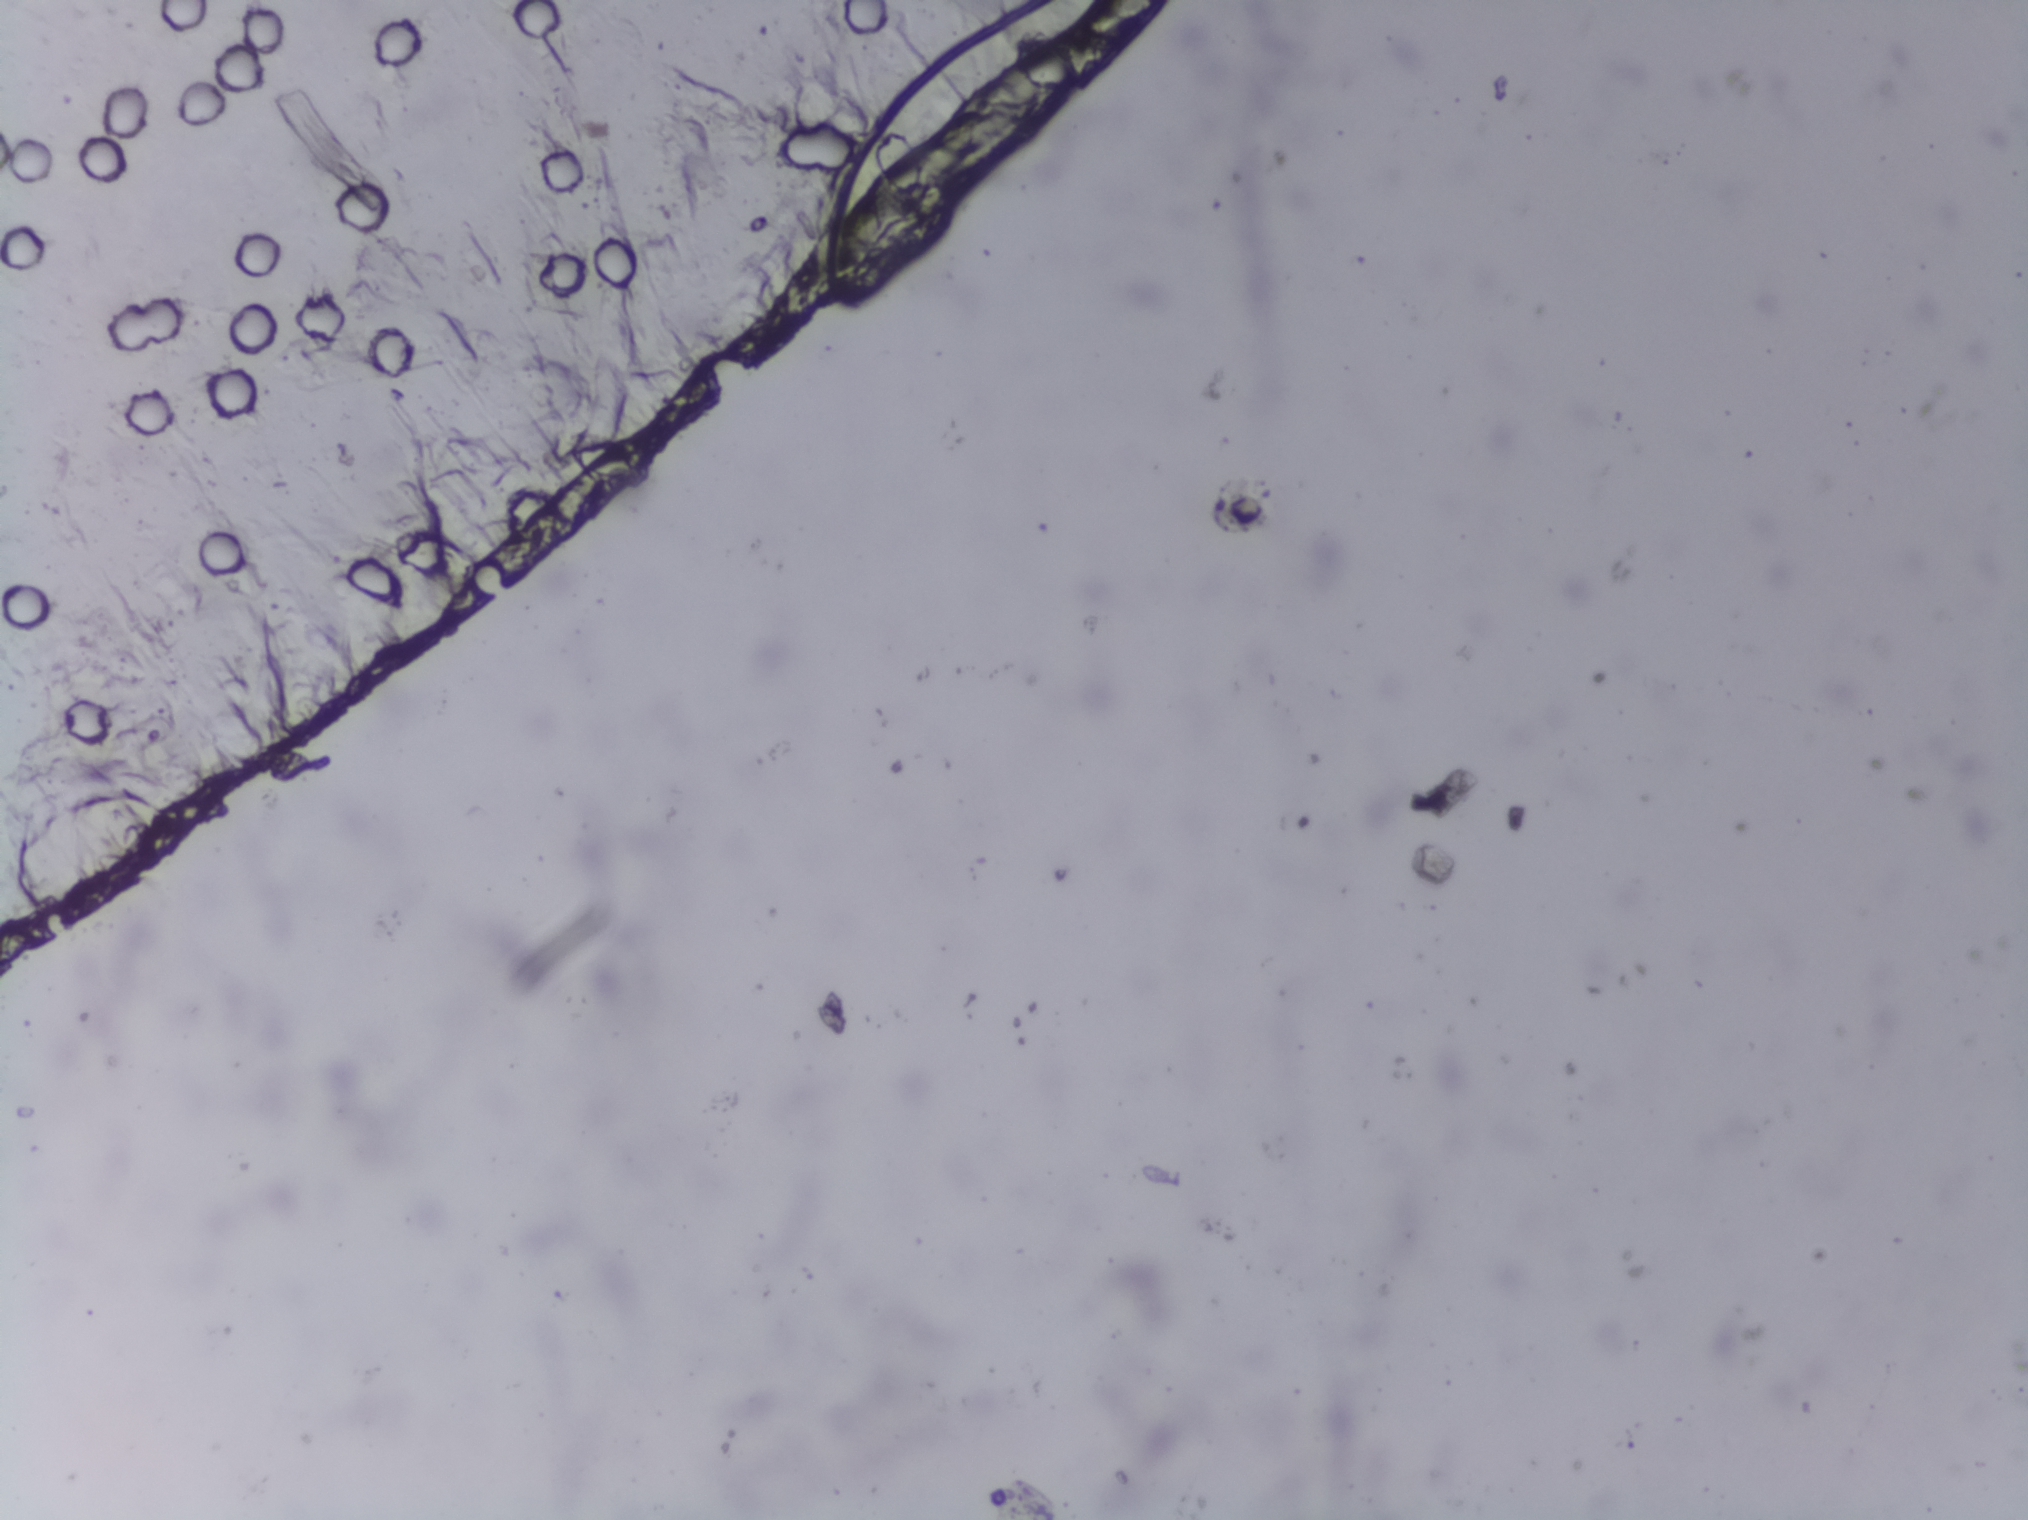
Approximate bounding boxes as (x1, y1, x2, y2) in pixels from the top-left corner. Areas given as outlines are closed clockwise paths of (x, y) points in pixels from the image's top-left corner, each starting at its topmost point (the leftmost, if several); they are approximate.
No area of this image was outlined as a Schistosoma egg.
Urine filtration membrane under a 4× objective, photographed by an automated digital microscope. The image covers about 1.5 × 1.1 mm of the membrane.